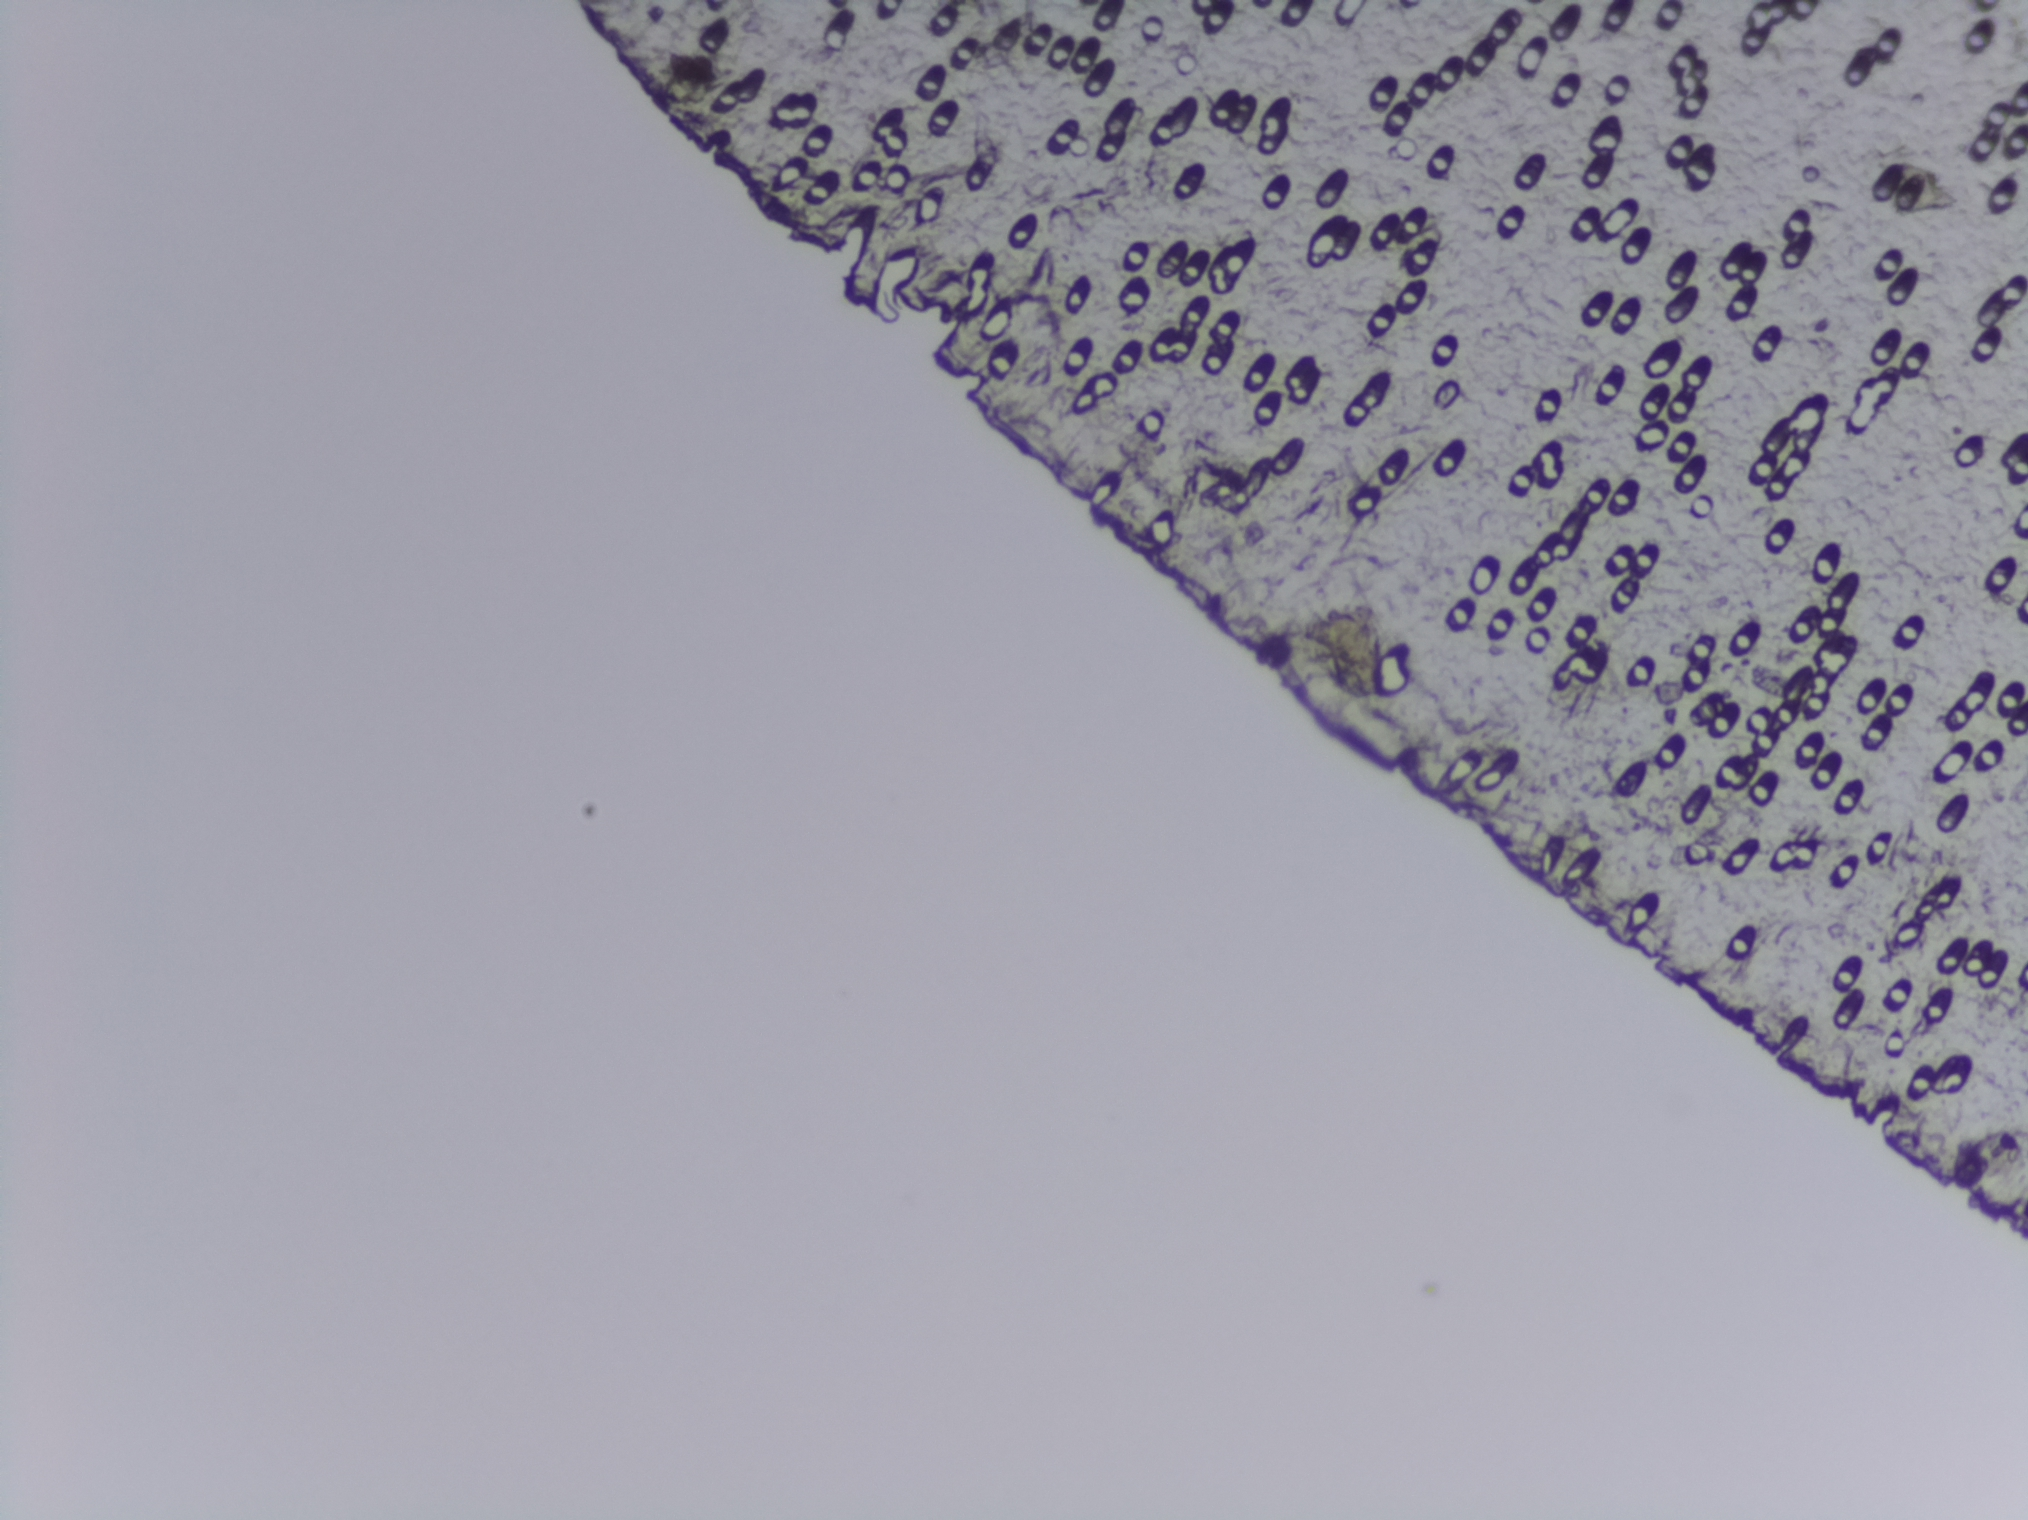
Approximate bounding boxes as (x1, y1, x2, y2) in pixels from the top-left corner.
Schistosoma eggs are outlined in the expert annotation at (1305, 591, 1396, 700). Eggs that touch can end up inside the same outlined area.
One field of view of a urine filter membrane, 4× objective, 2028 × 1520 pixels.